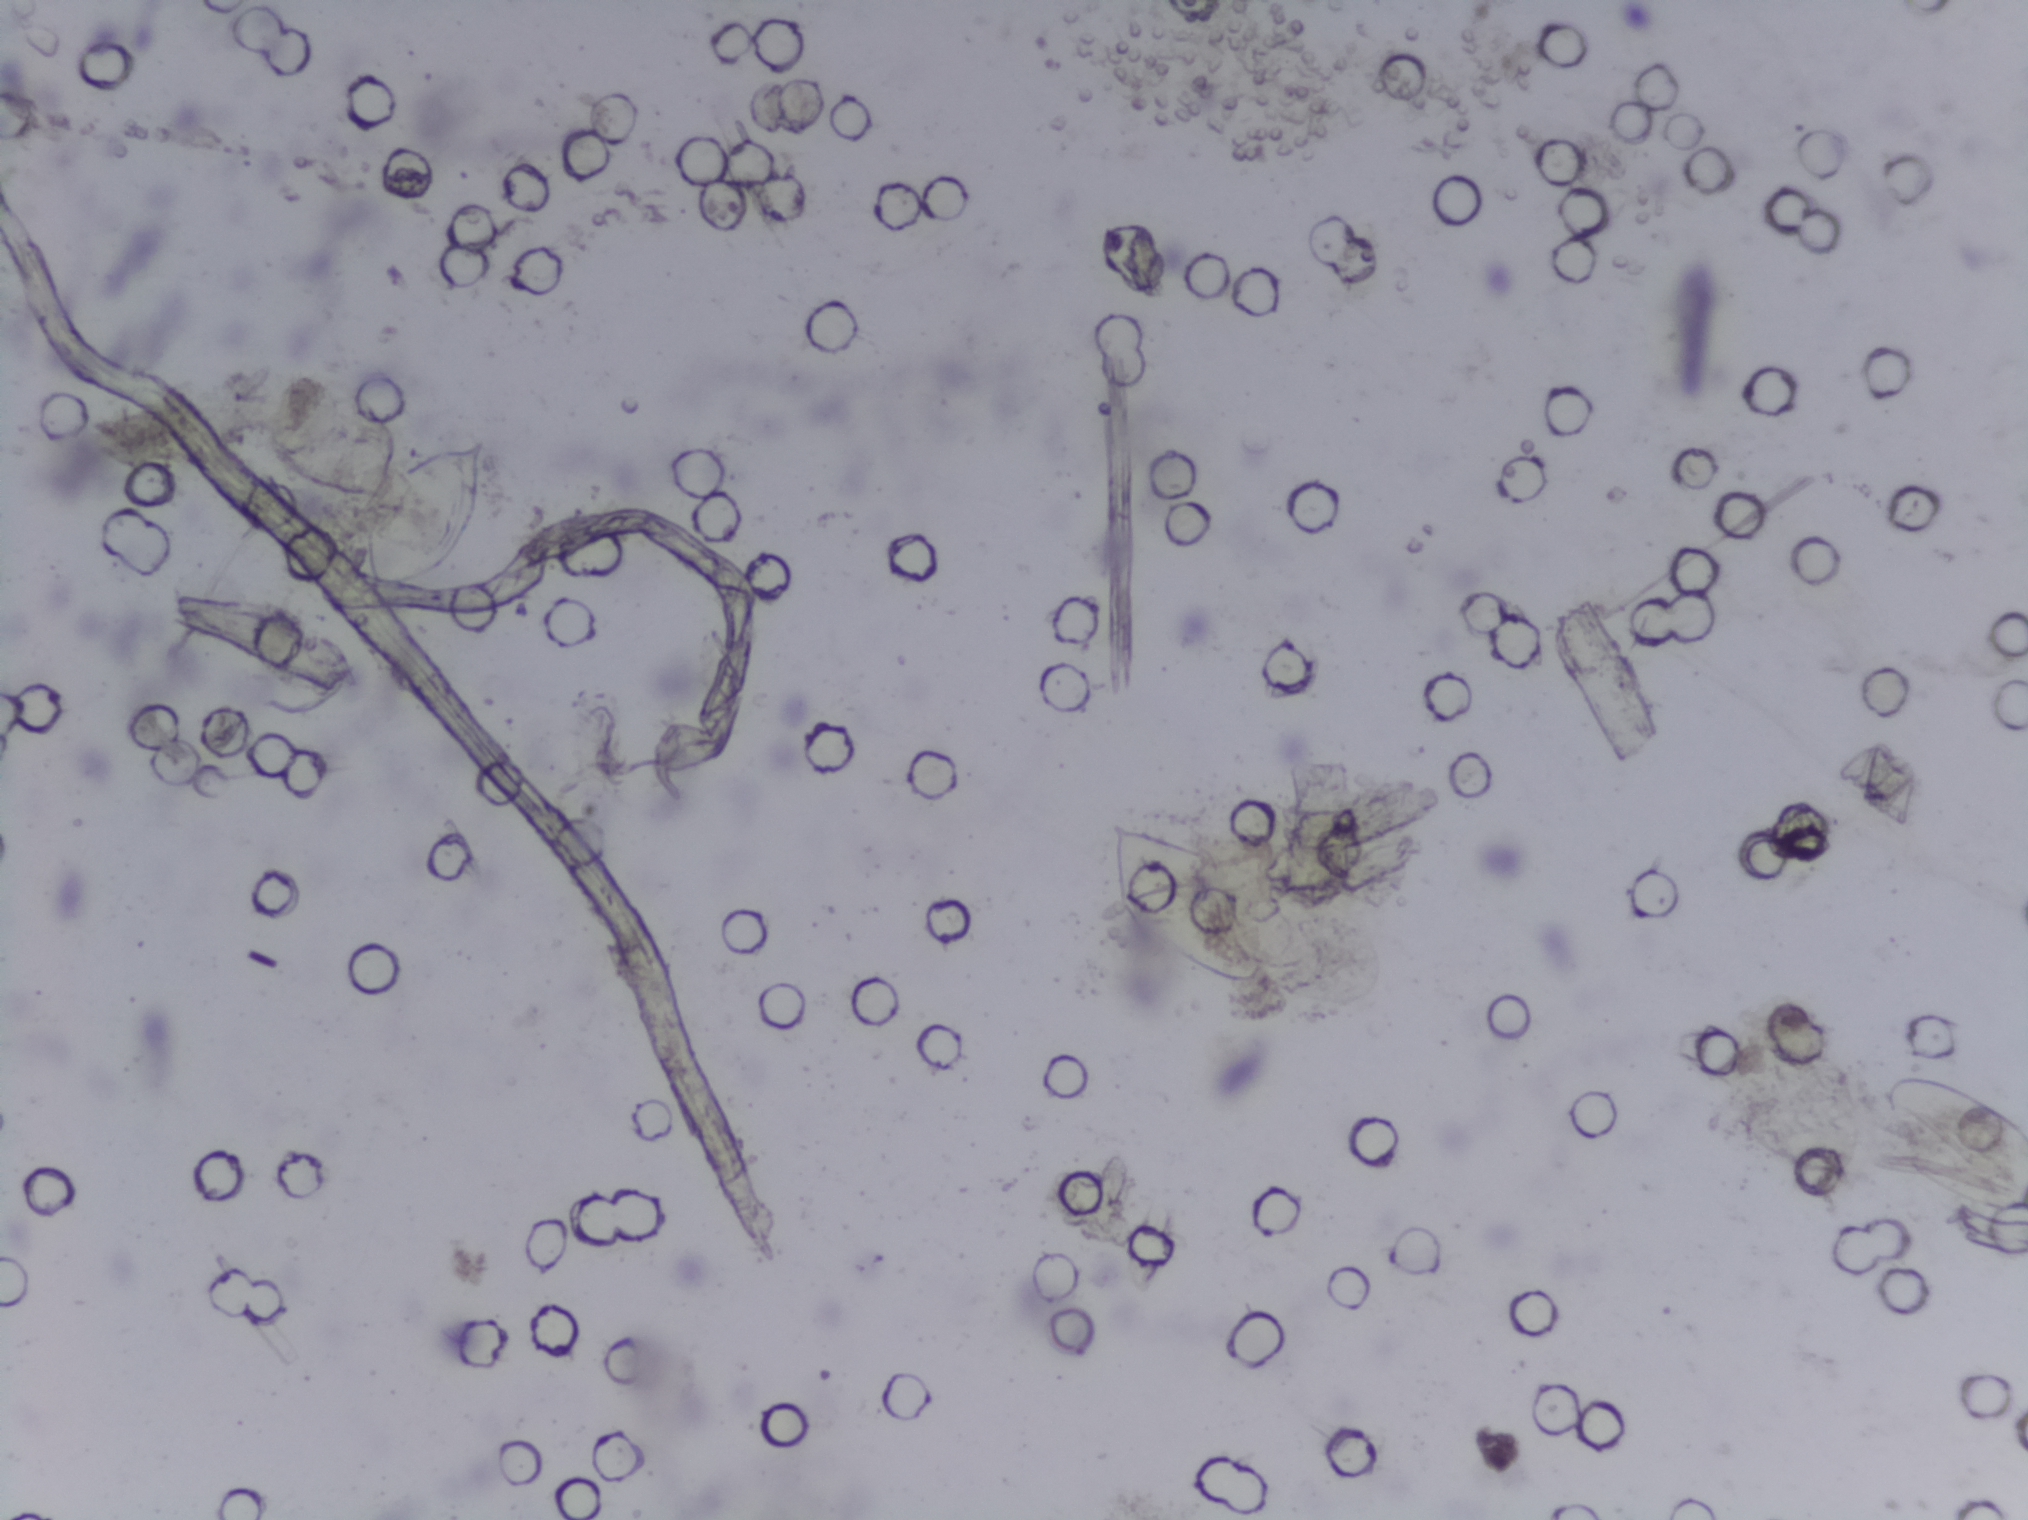
Photograph from an automated digital microscope: urine filter membrane, 4× objective. The image covers about 1.5 × 1.1 mm of the membrane.
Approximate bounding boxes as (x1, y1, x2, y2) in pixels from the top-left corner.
The expert annotation outlines Schistosoma eggs at (365, 423, 489, 592); (1103, 818, 1268, 989); (1881, 1073, 2027, 1220) (reaching the right edge of the frame). A single outlined area may contain several eggs.